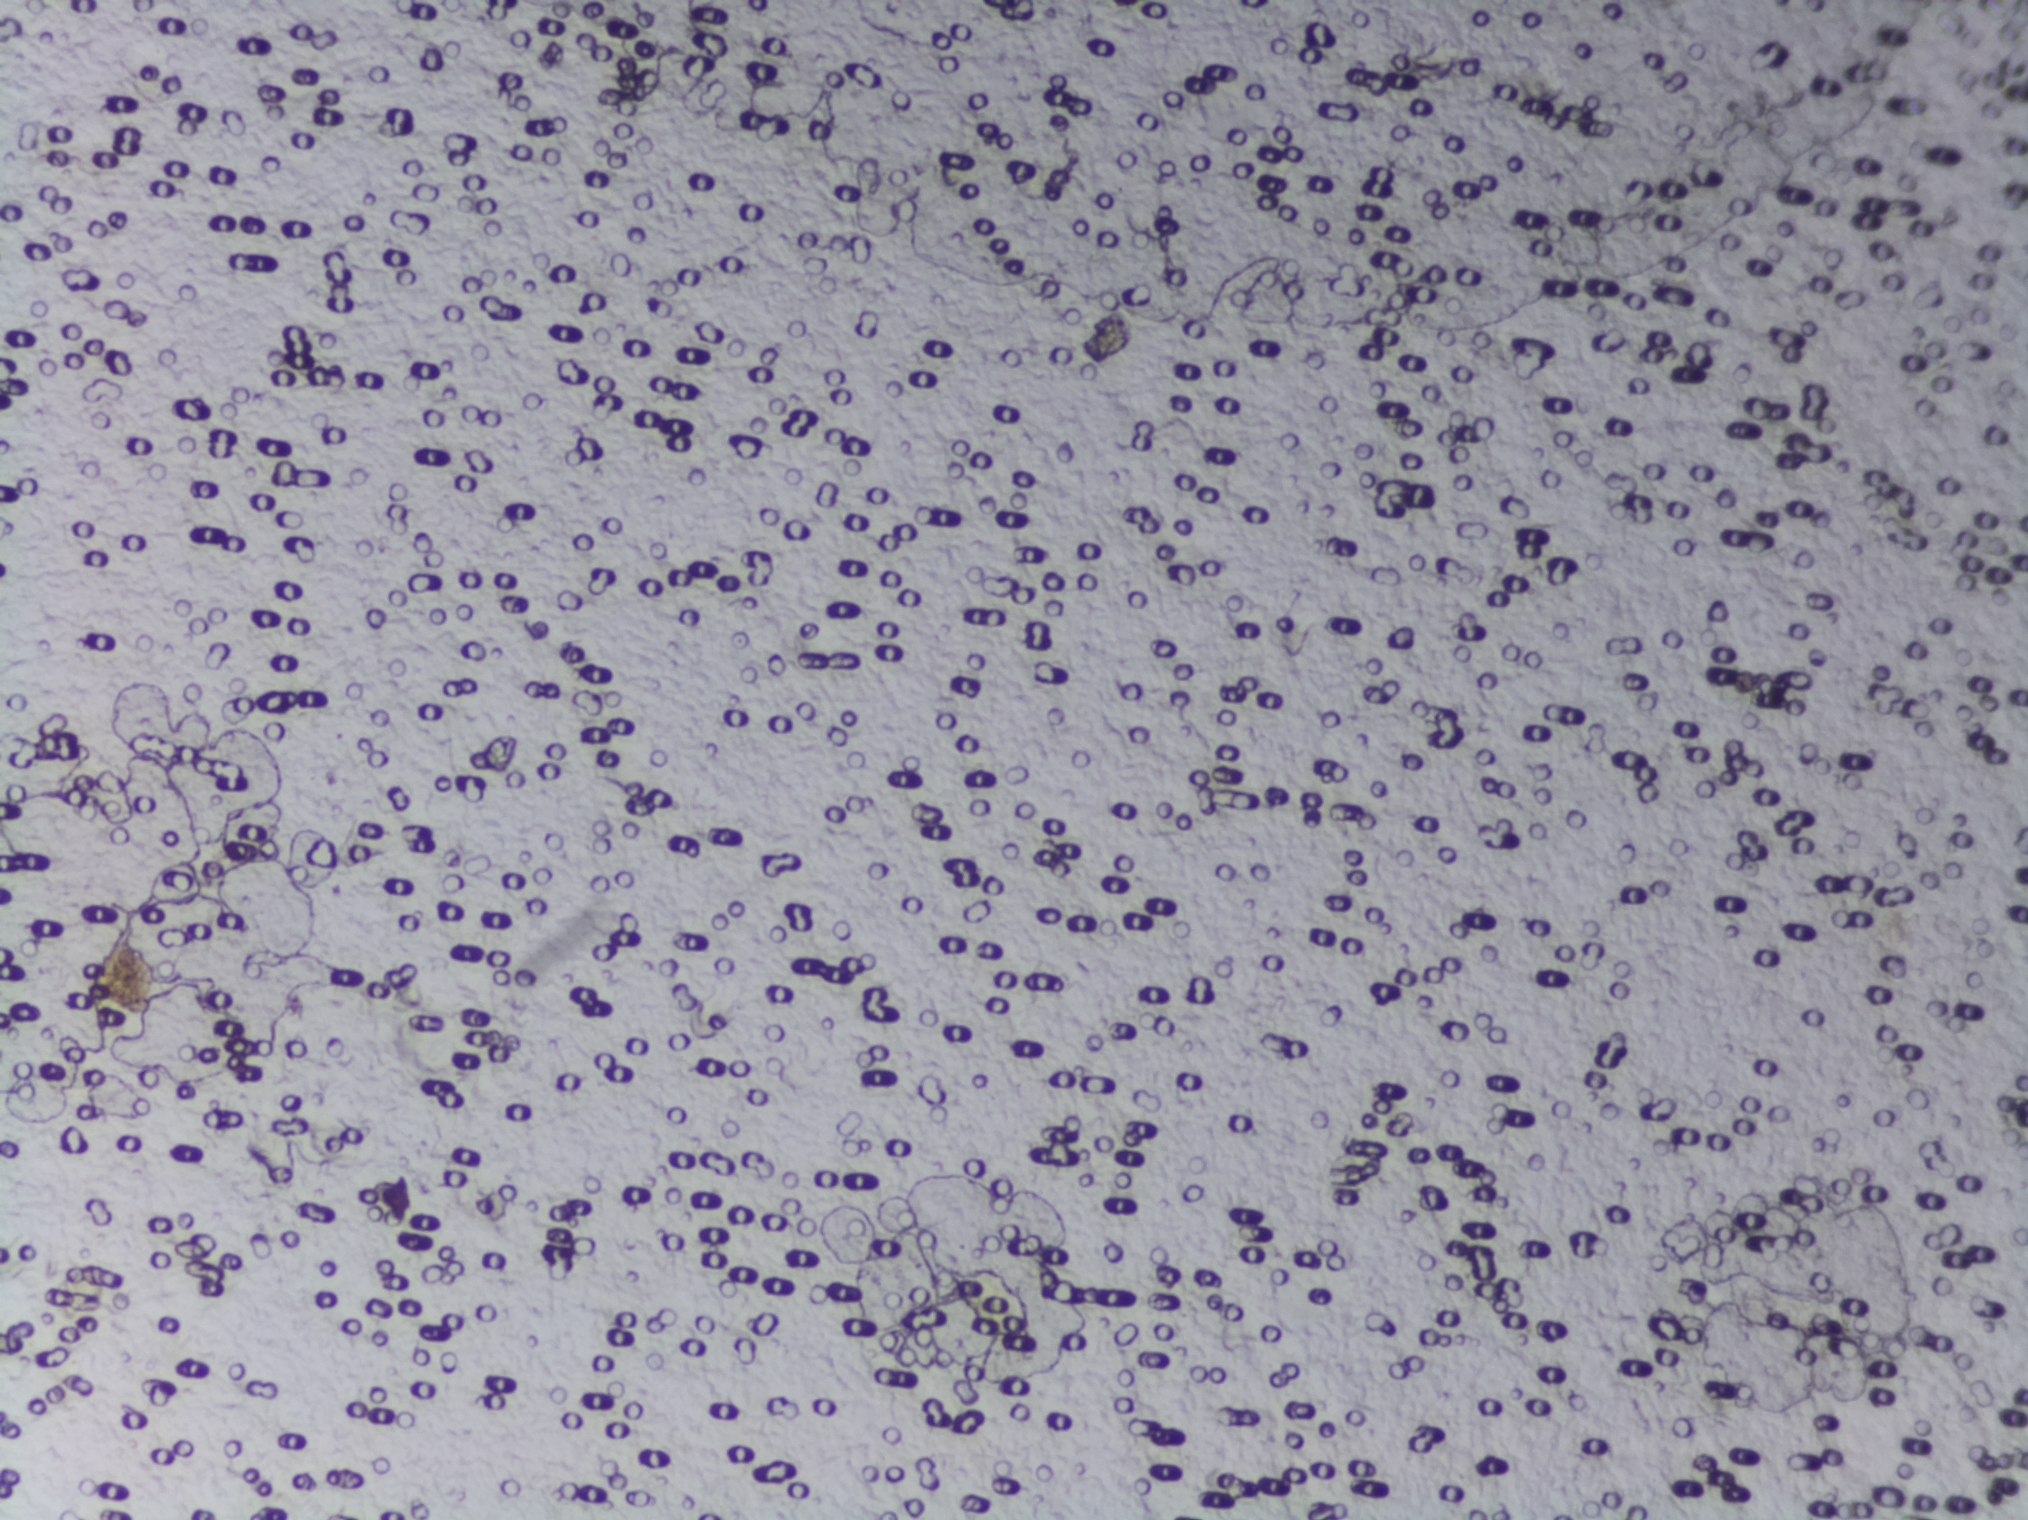
One field of view of a urine filter membrane, 4× objective, 2028 × 1520 pixels.
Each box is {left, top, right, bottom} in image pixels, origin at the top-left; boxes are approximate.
Schistosoma eggs: none outlined.